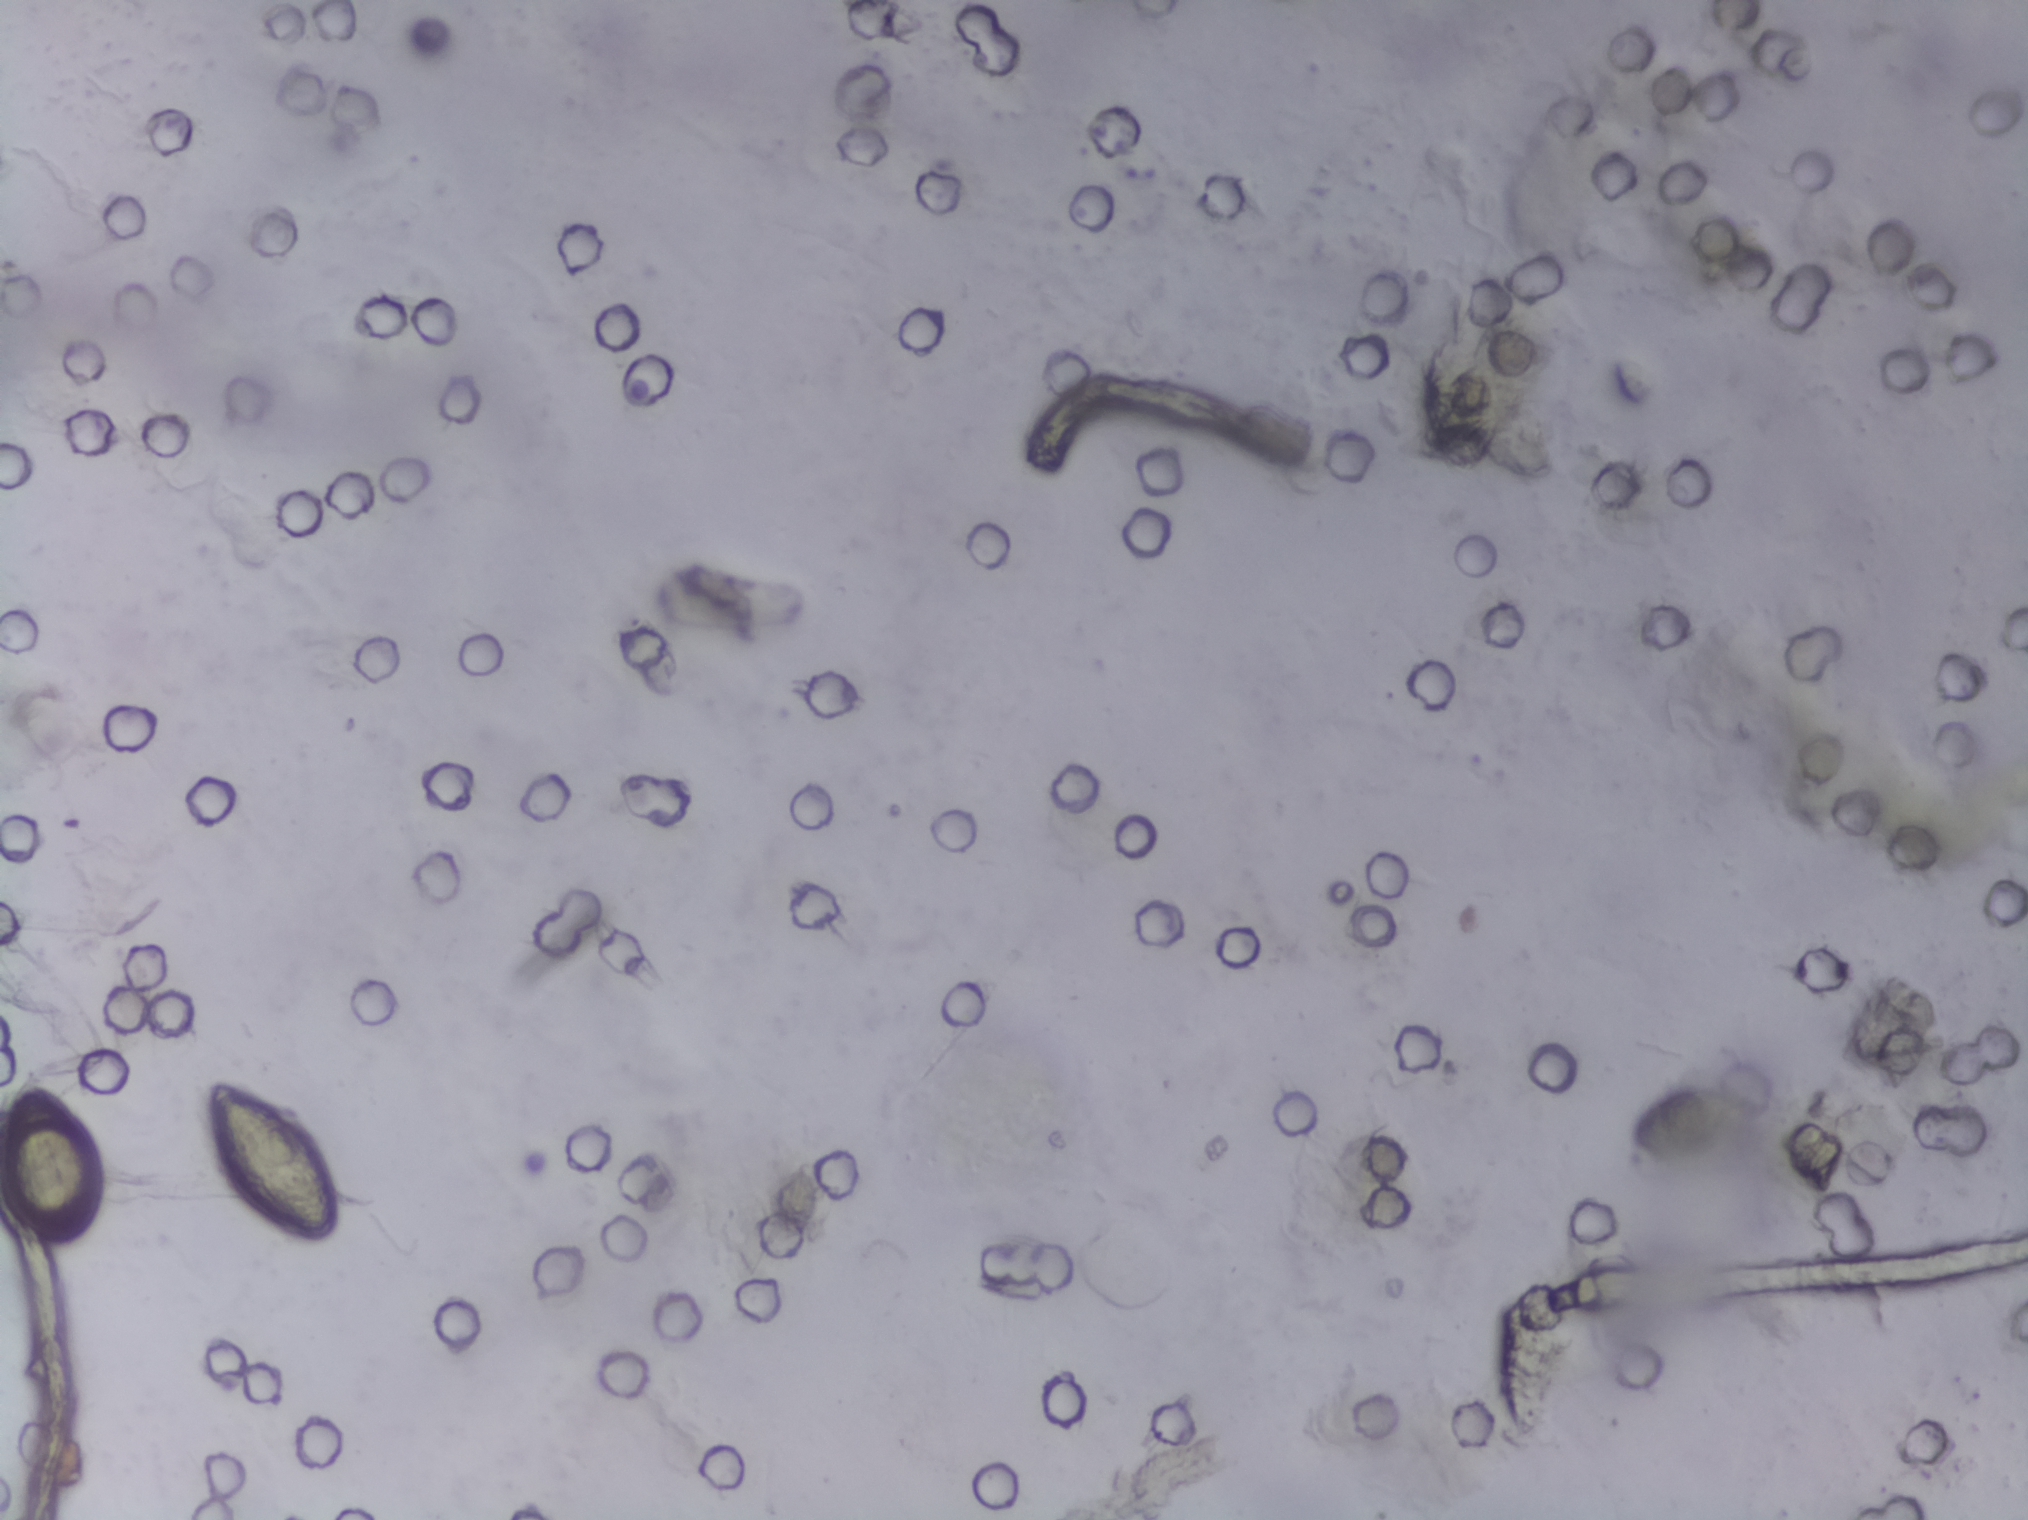
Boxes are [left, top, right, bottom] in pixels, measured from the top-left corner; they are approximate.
Schistosoma eggs are outlined in the expert annotation at [0, 1069, 105, 1249] (reaching the left edge of the frame) and [191, 1073, 343, 1248] (left to right). The marked pixels themselves, not the boxes around them, cover about 1.0% of the image. An outlined area can hold more than one egg.
Microscope photograph (4× objective) of a membrane that a urine sample was filtered through. The image covers about 1.5 × 1.1 mm of the membrane.